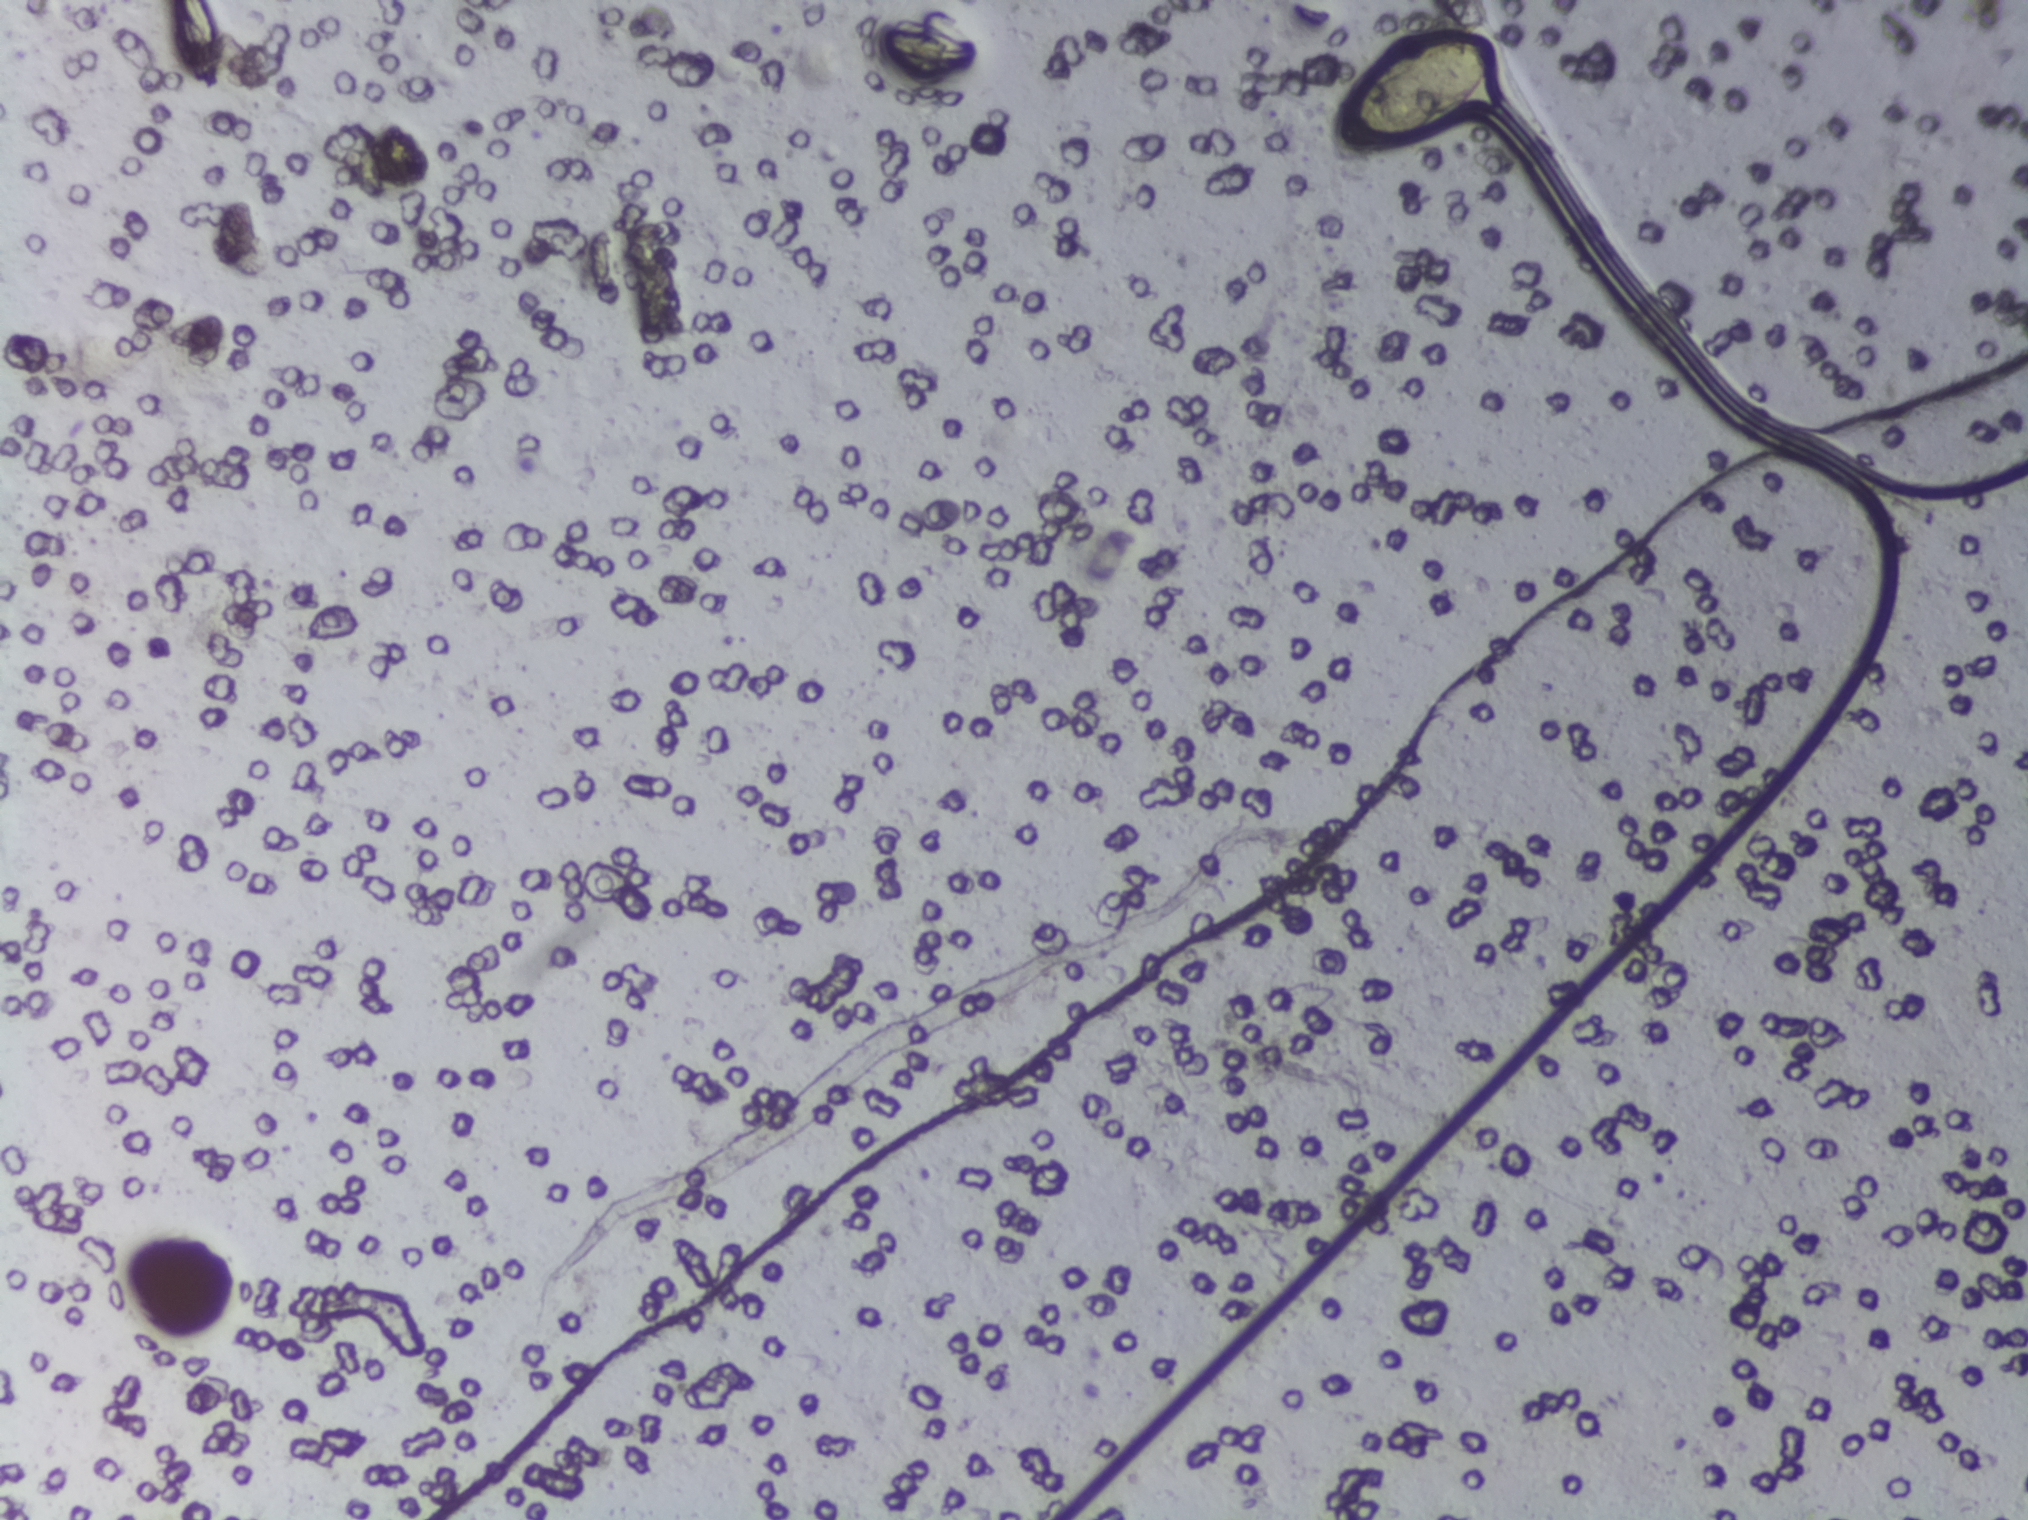
One field of view of a urine filter membrane, 4× objective, 2028 × 1520 pixels.
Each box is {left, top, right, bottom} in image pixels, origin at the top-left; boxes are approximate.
Schistosoma eggs are outlined in the expert annotation at {1337, 38, 1491, 158}. About 0.4% of the image's pixels are marked (the marked pixels themselves, not the box around them). A single outlined area may contain several eggs.